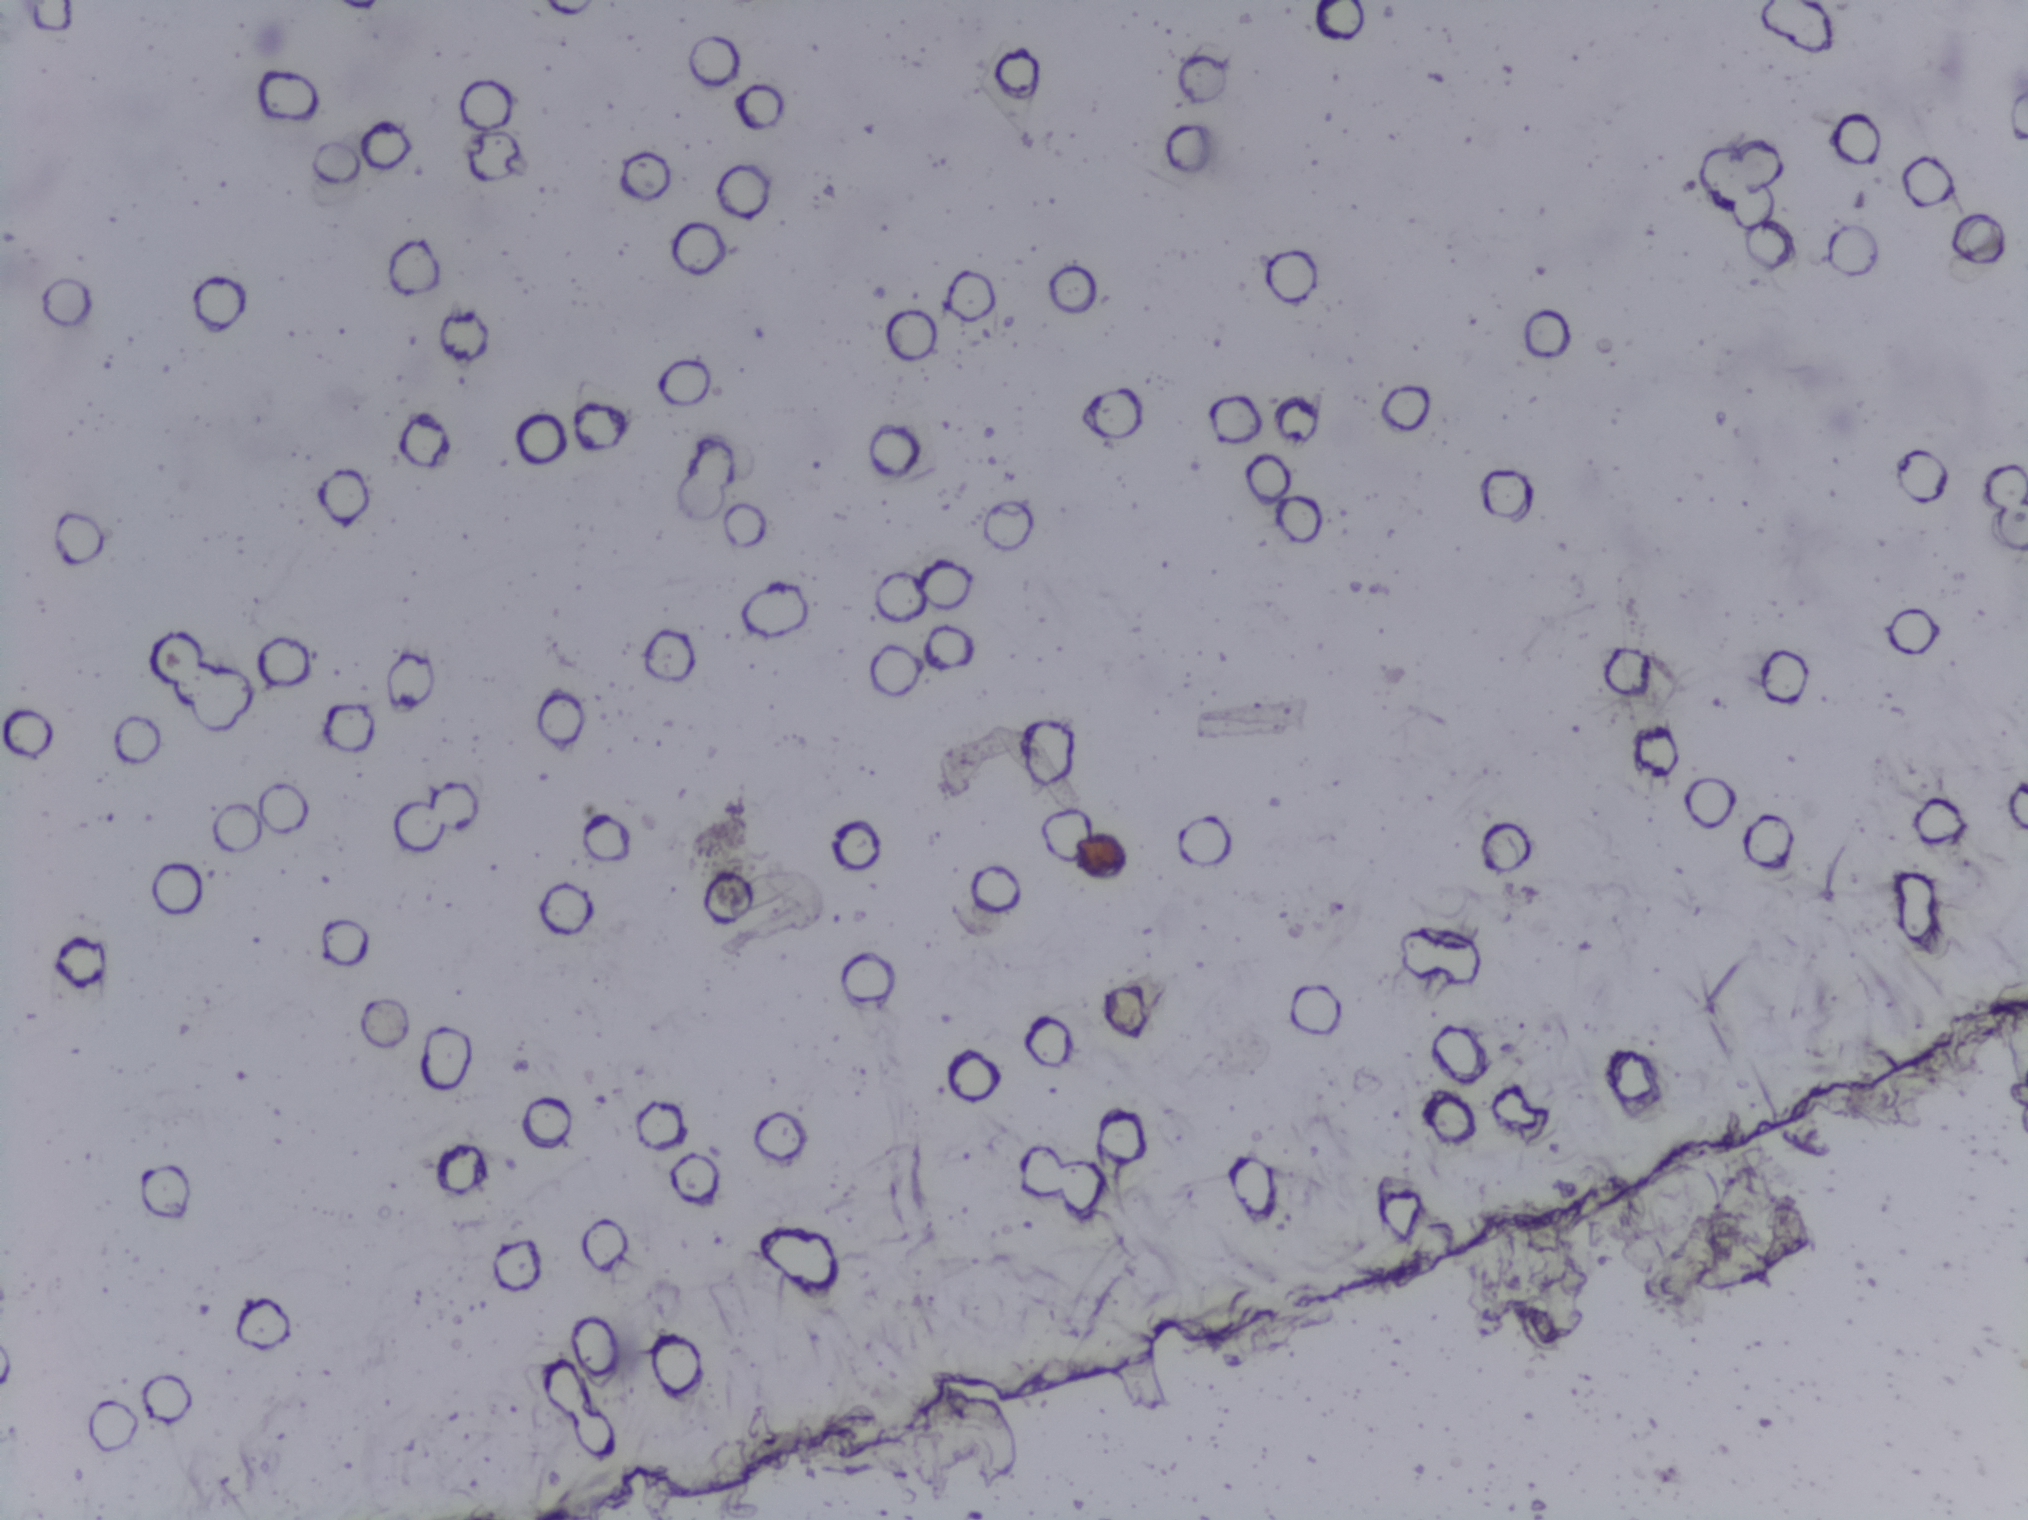
Photomicrograph of a urine filtration membrane, 4× objective. Field of view: about 1.5 mm wide and 1.1 mm high.
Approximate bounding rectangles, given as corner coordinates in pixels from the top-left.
The expert annotation outlines no Schistosoma egg in this image.